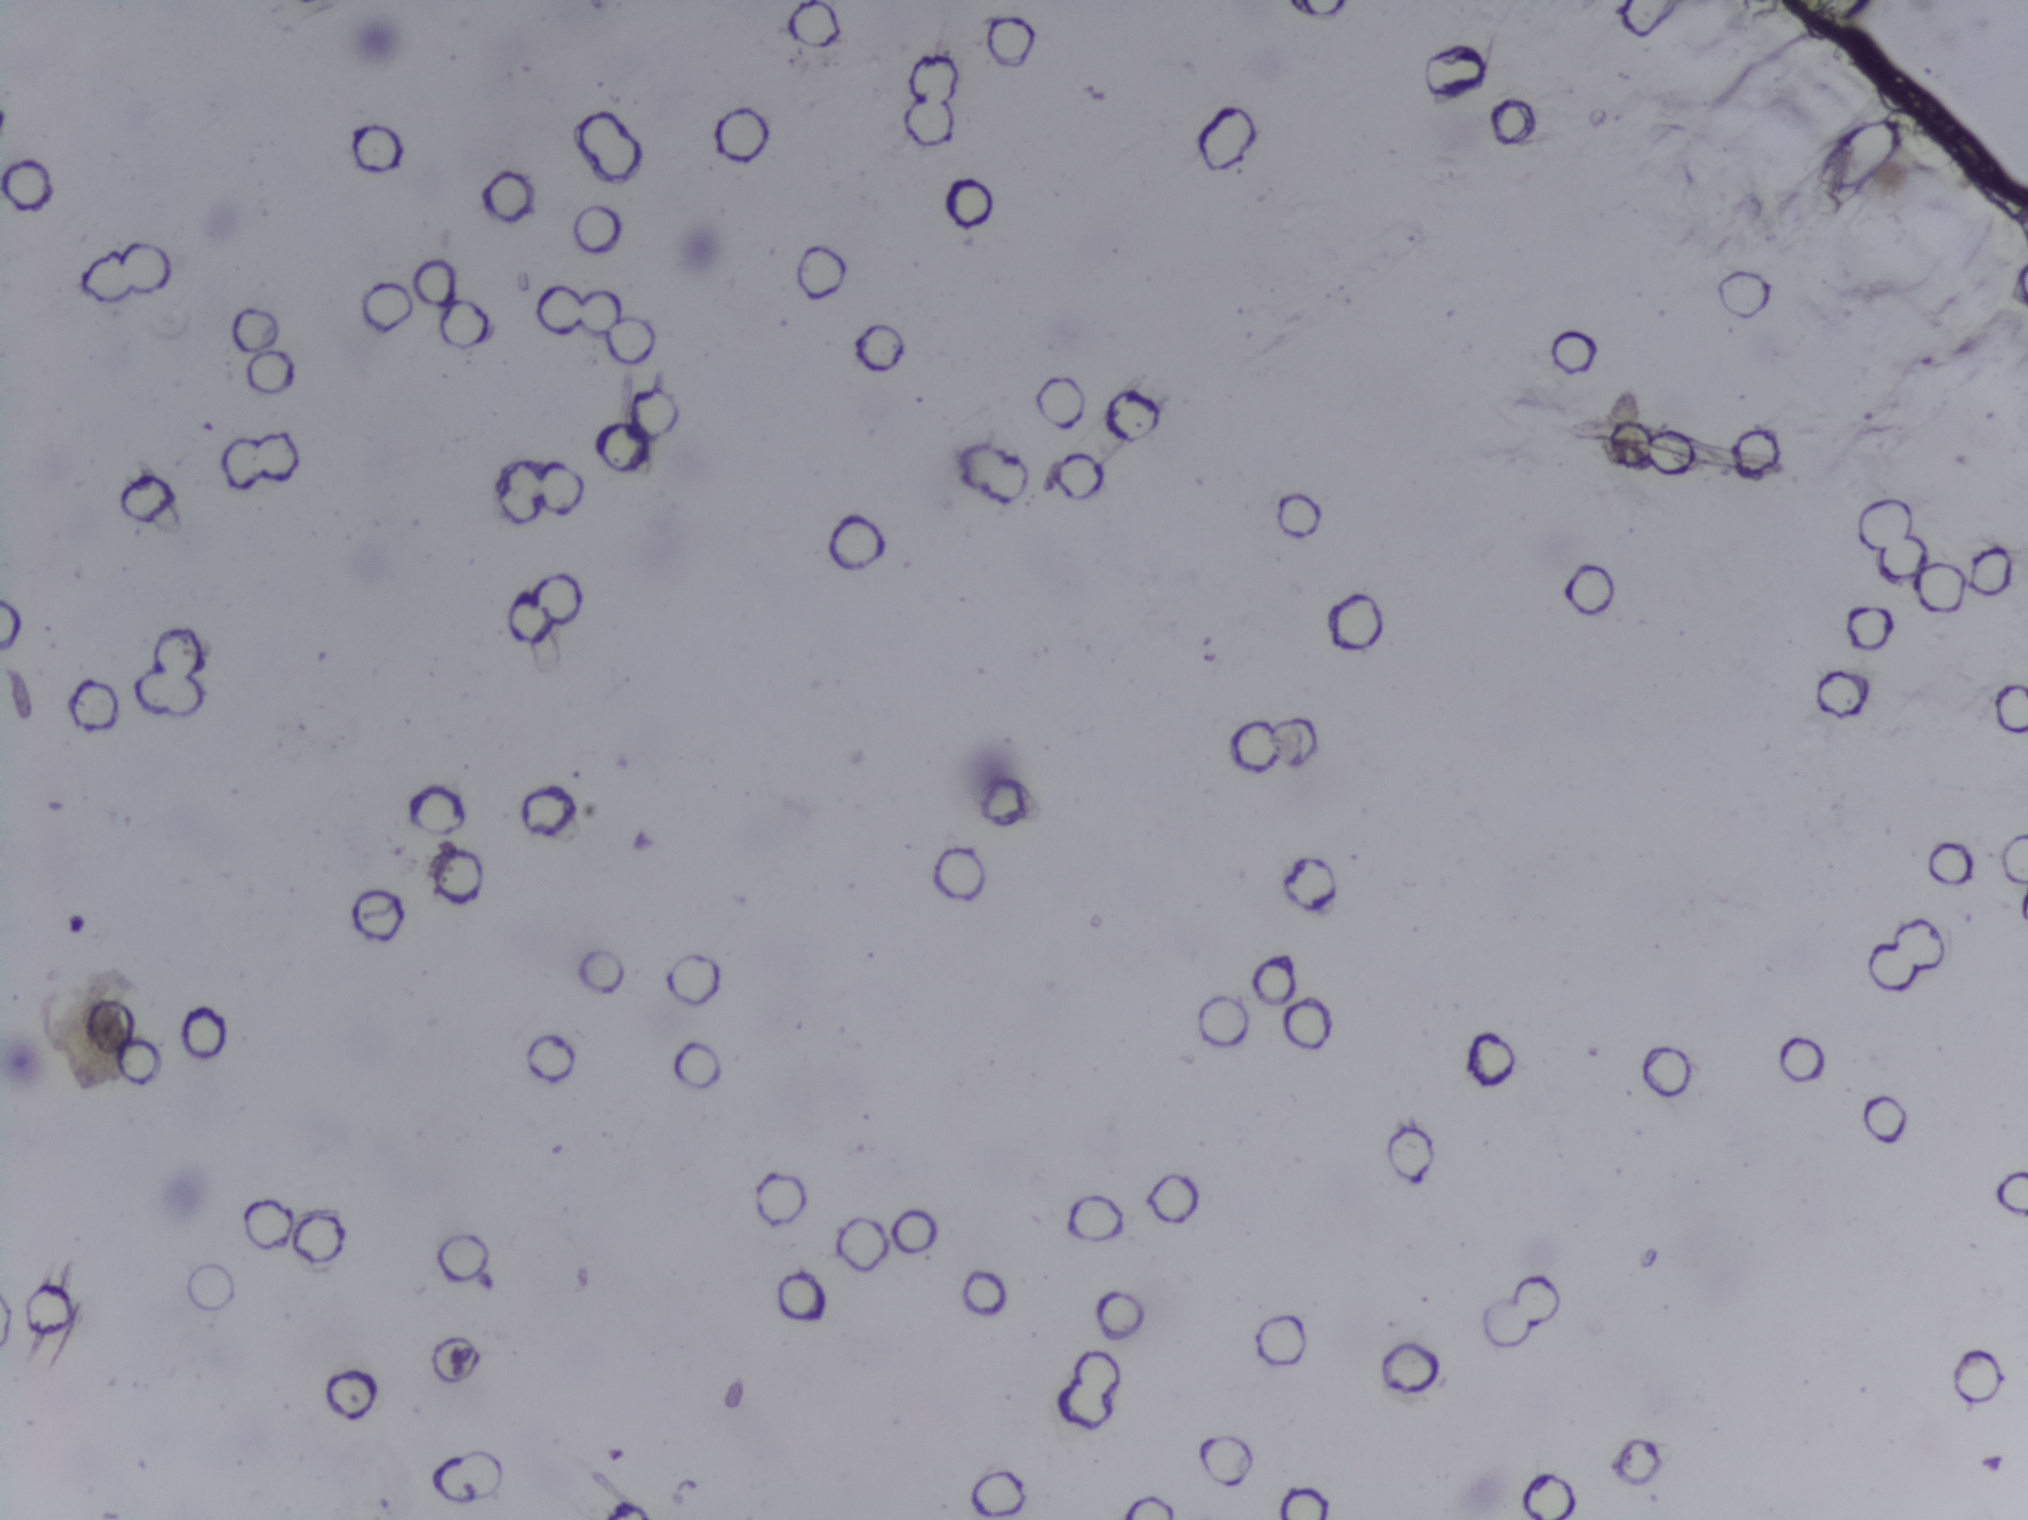
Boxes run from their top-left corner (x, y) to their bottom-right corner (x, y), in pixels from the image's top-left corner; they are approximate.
No Schistosoma egg is outlined in this image's expert annotation.
Photograph from an automated digital microscope: urine filter membrane, 4× objective. The field of view is about 1.5 mm × 1.1 mm.